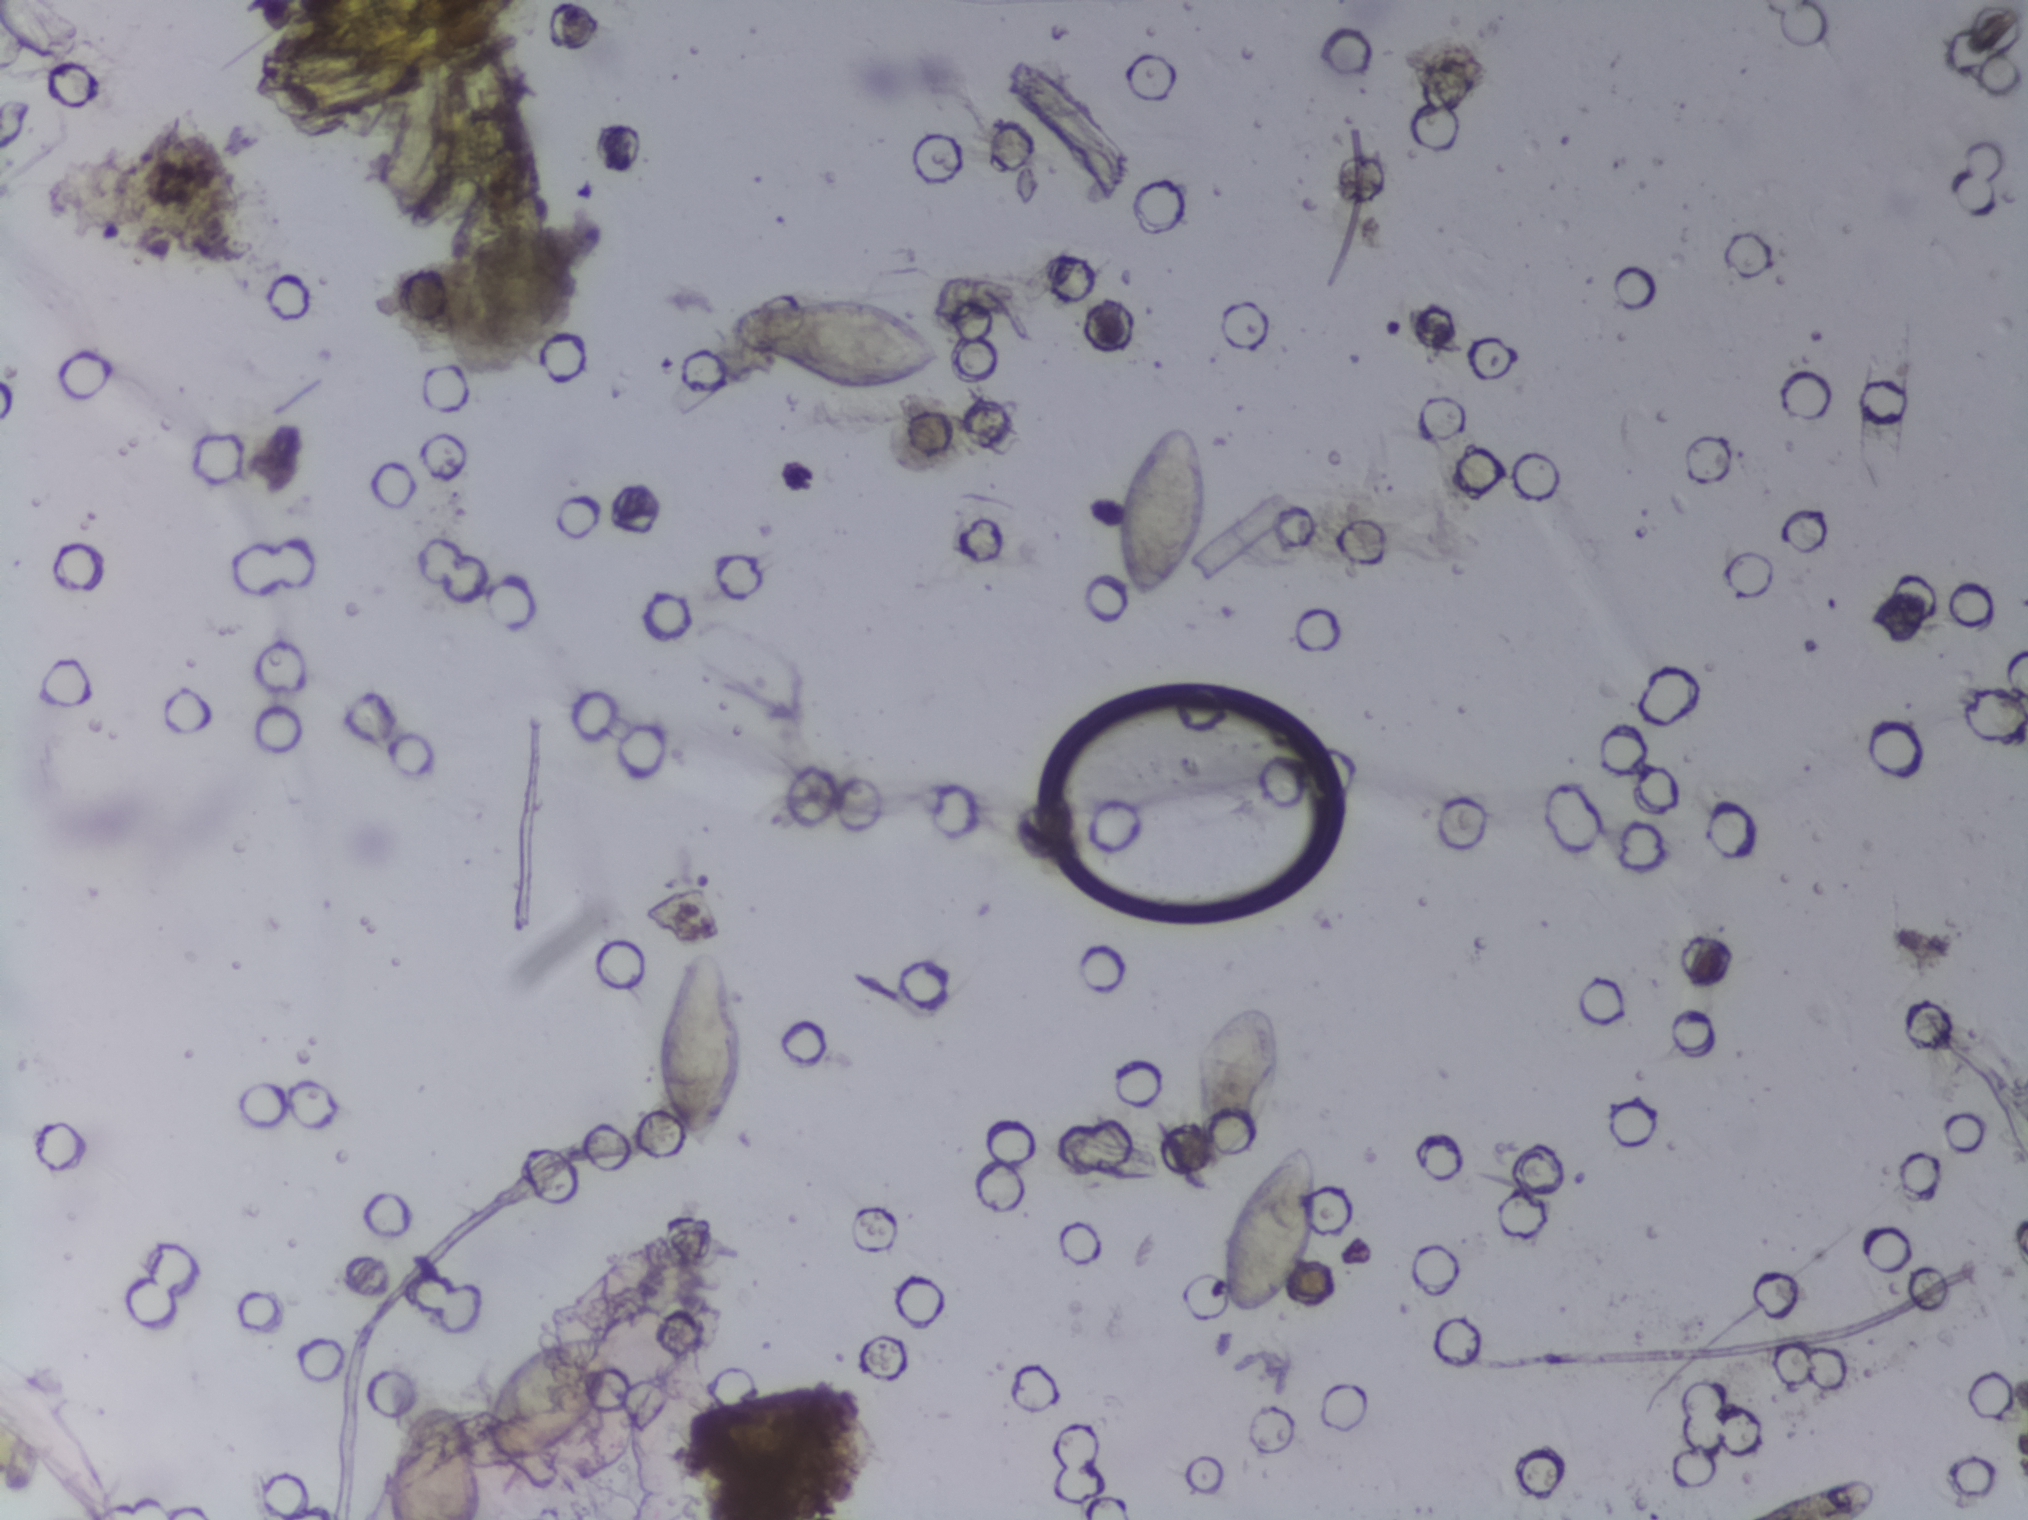
Urine filter membrane photographed through a 4× microscope objective. Field of view: about 1.5 mm wide and 1.1 mm high.
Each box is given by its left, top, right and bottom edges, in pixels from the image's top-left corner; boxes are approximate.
Eight areas of this image are outlined as Schistosoma eggs, from left to right: (left=383, top=1398, right=480, bottom=1519) (reaching the bottom edge of the frame); (left=483, top=1325, right=626, bottom=1464); (left=652, top=940, right=748, bottom=1151); (left=726, top=295, right=945, bottom=394); (left=1112, top=421, right=1209, bottom=605); (left=1184, top=1003, right=1283, bottom=1179); (left=1214, top=1138, right=1321, bottom=1322); (left=1747, top=1475, right=1882, bottom=1519) (reaching the bottom edge of the frame). A single outlined area may contain several eggs. Any one outlined egg may, rarely, be S. mansoni rather than S. haematobium.